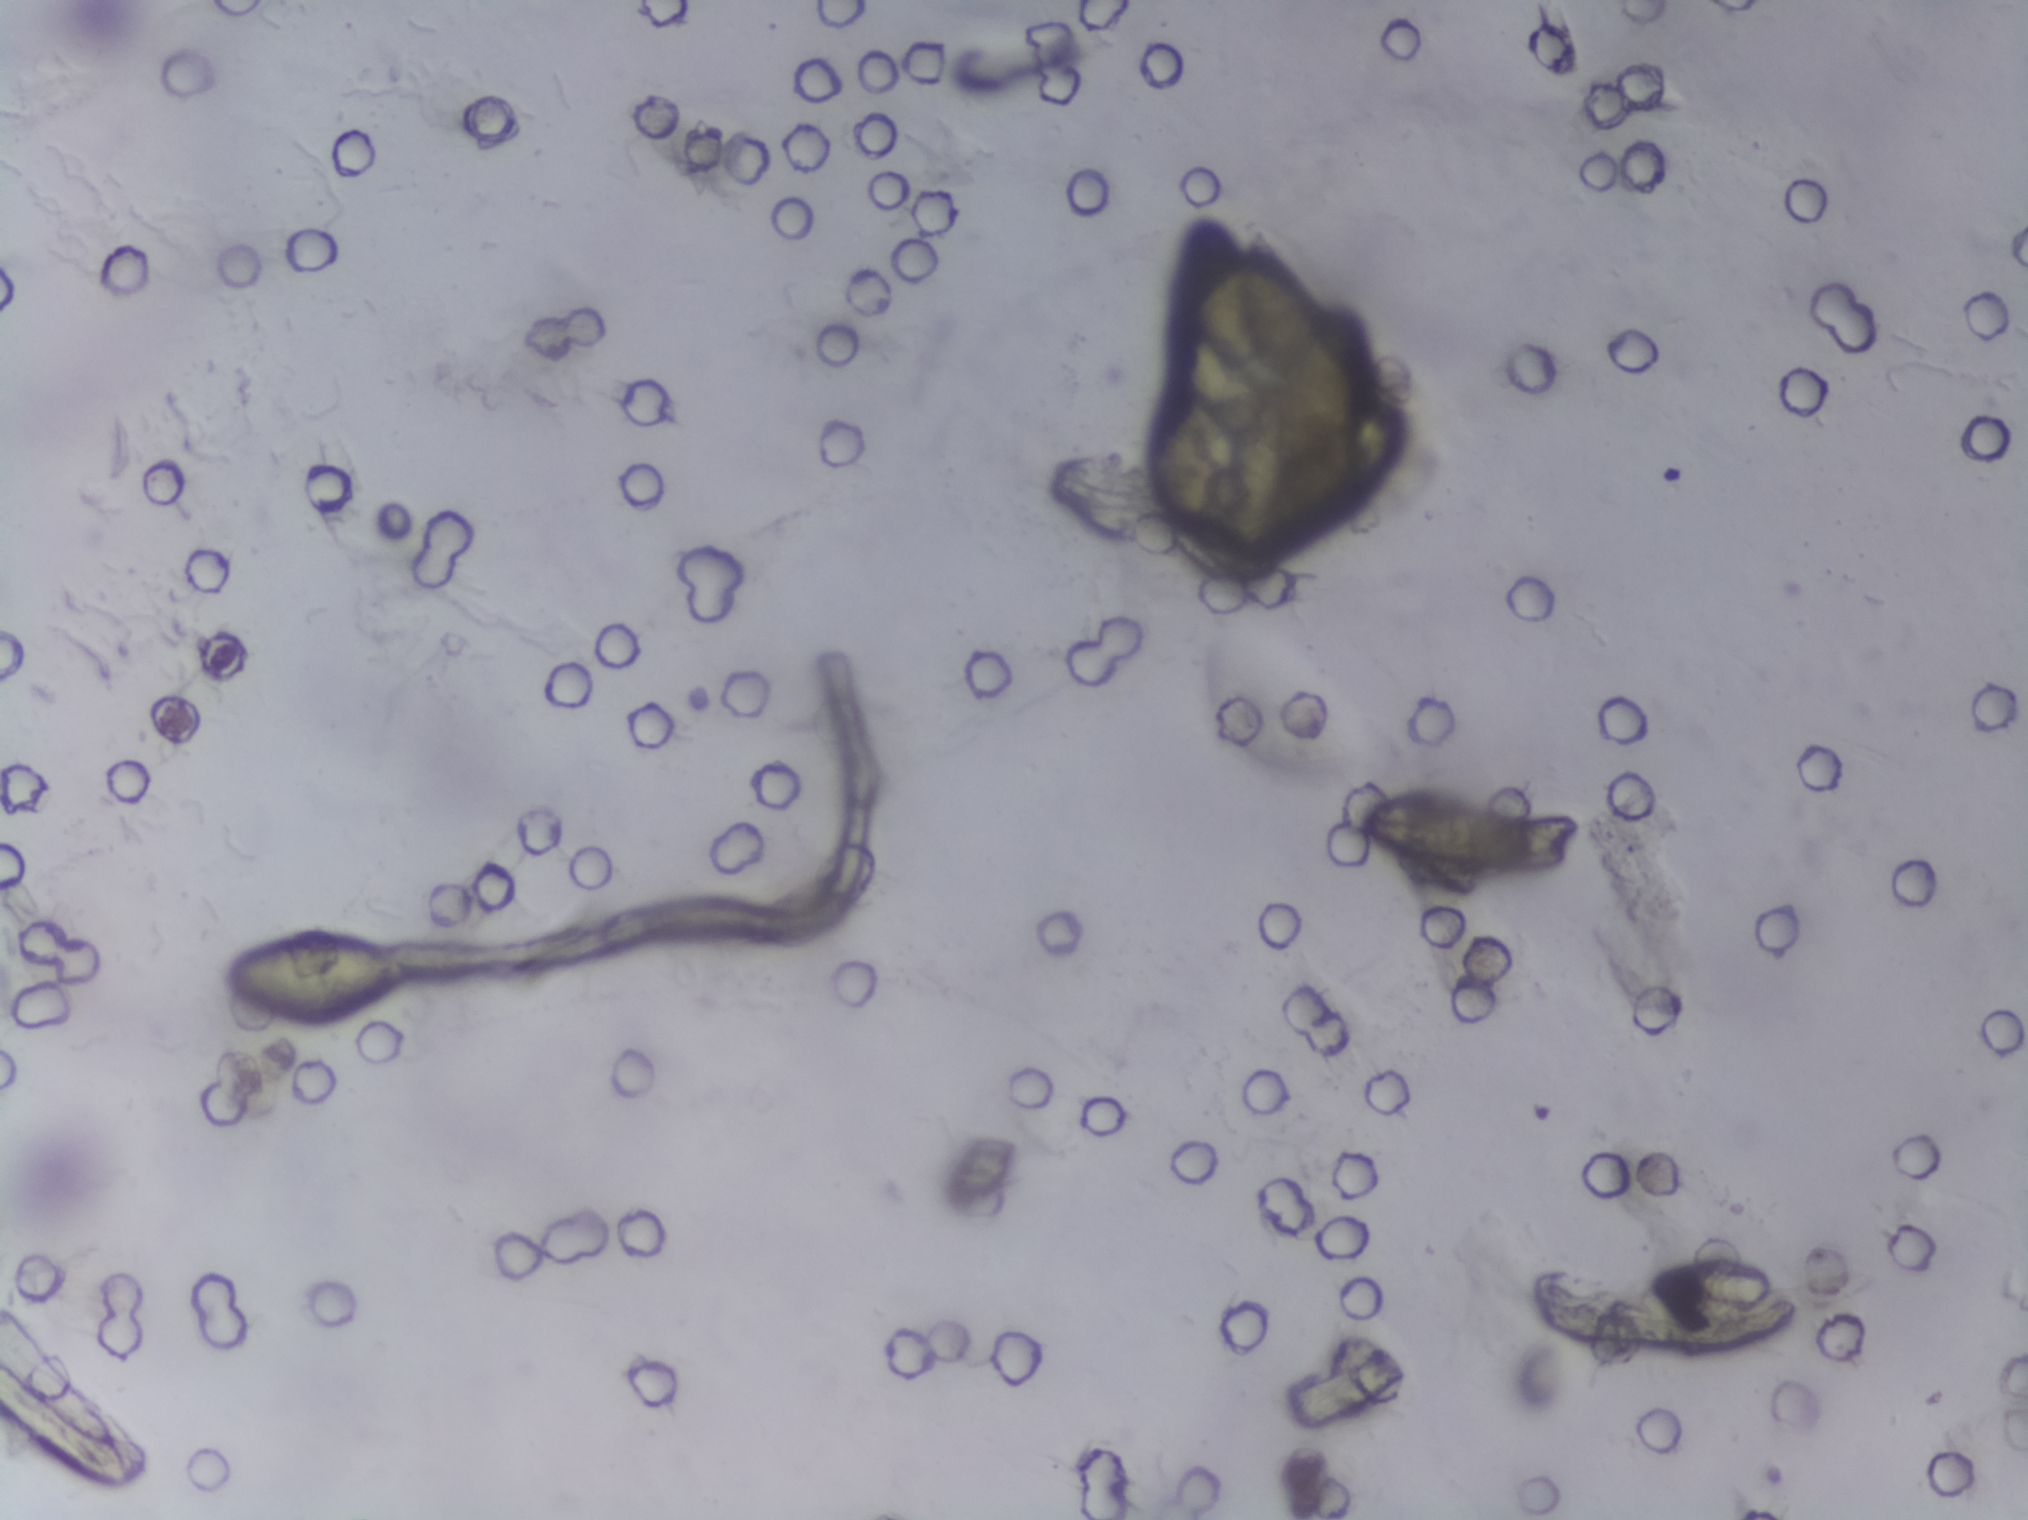
Photomicrograph of a urine filtration membrane, 4× objective. The image covers about 1.5 × 1.1 mm of the membrane.
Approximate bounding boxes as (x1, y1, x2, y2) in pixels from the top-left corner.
Schistosoma eggs are outlined in the expert annotation at (221, 934, 407, 1022) and (1170, 206, 1316, 379) (left to right). An outlined area can hold more than one egg.